Microscope photograph (4× objective) of a membrane that a urine sample was filtered through.
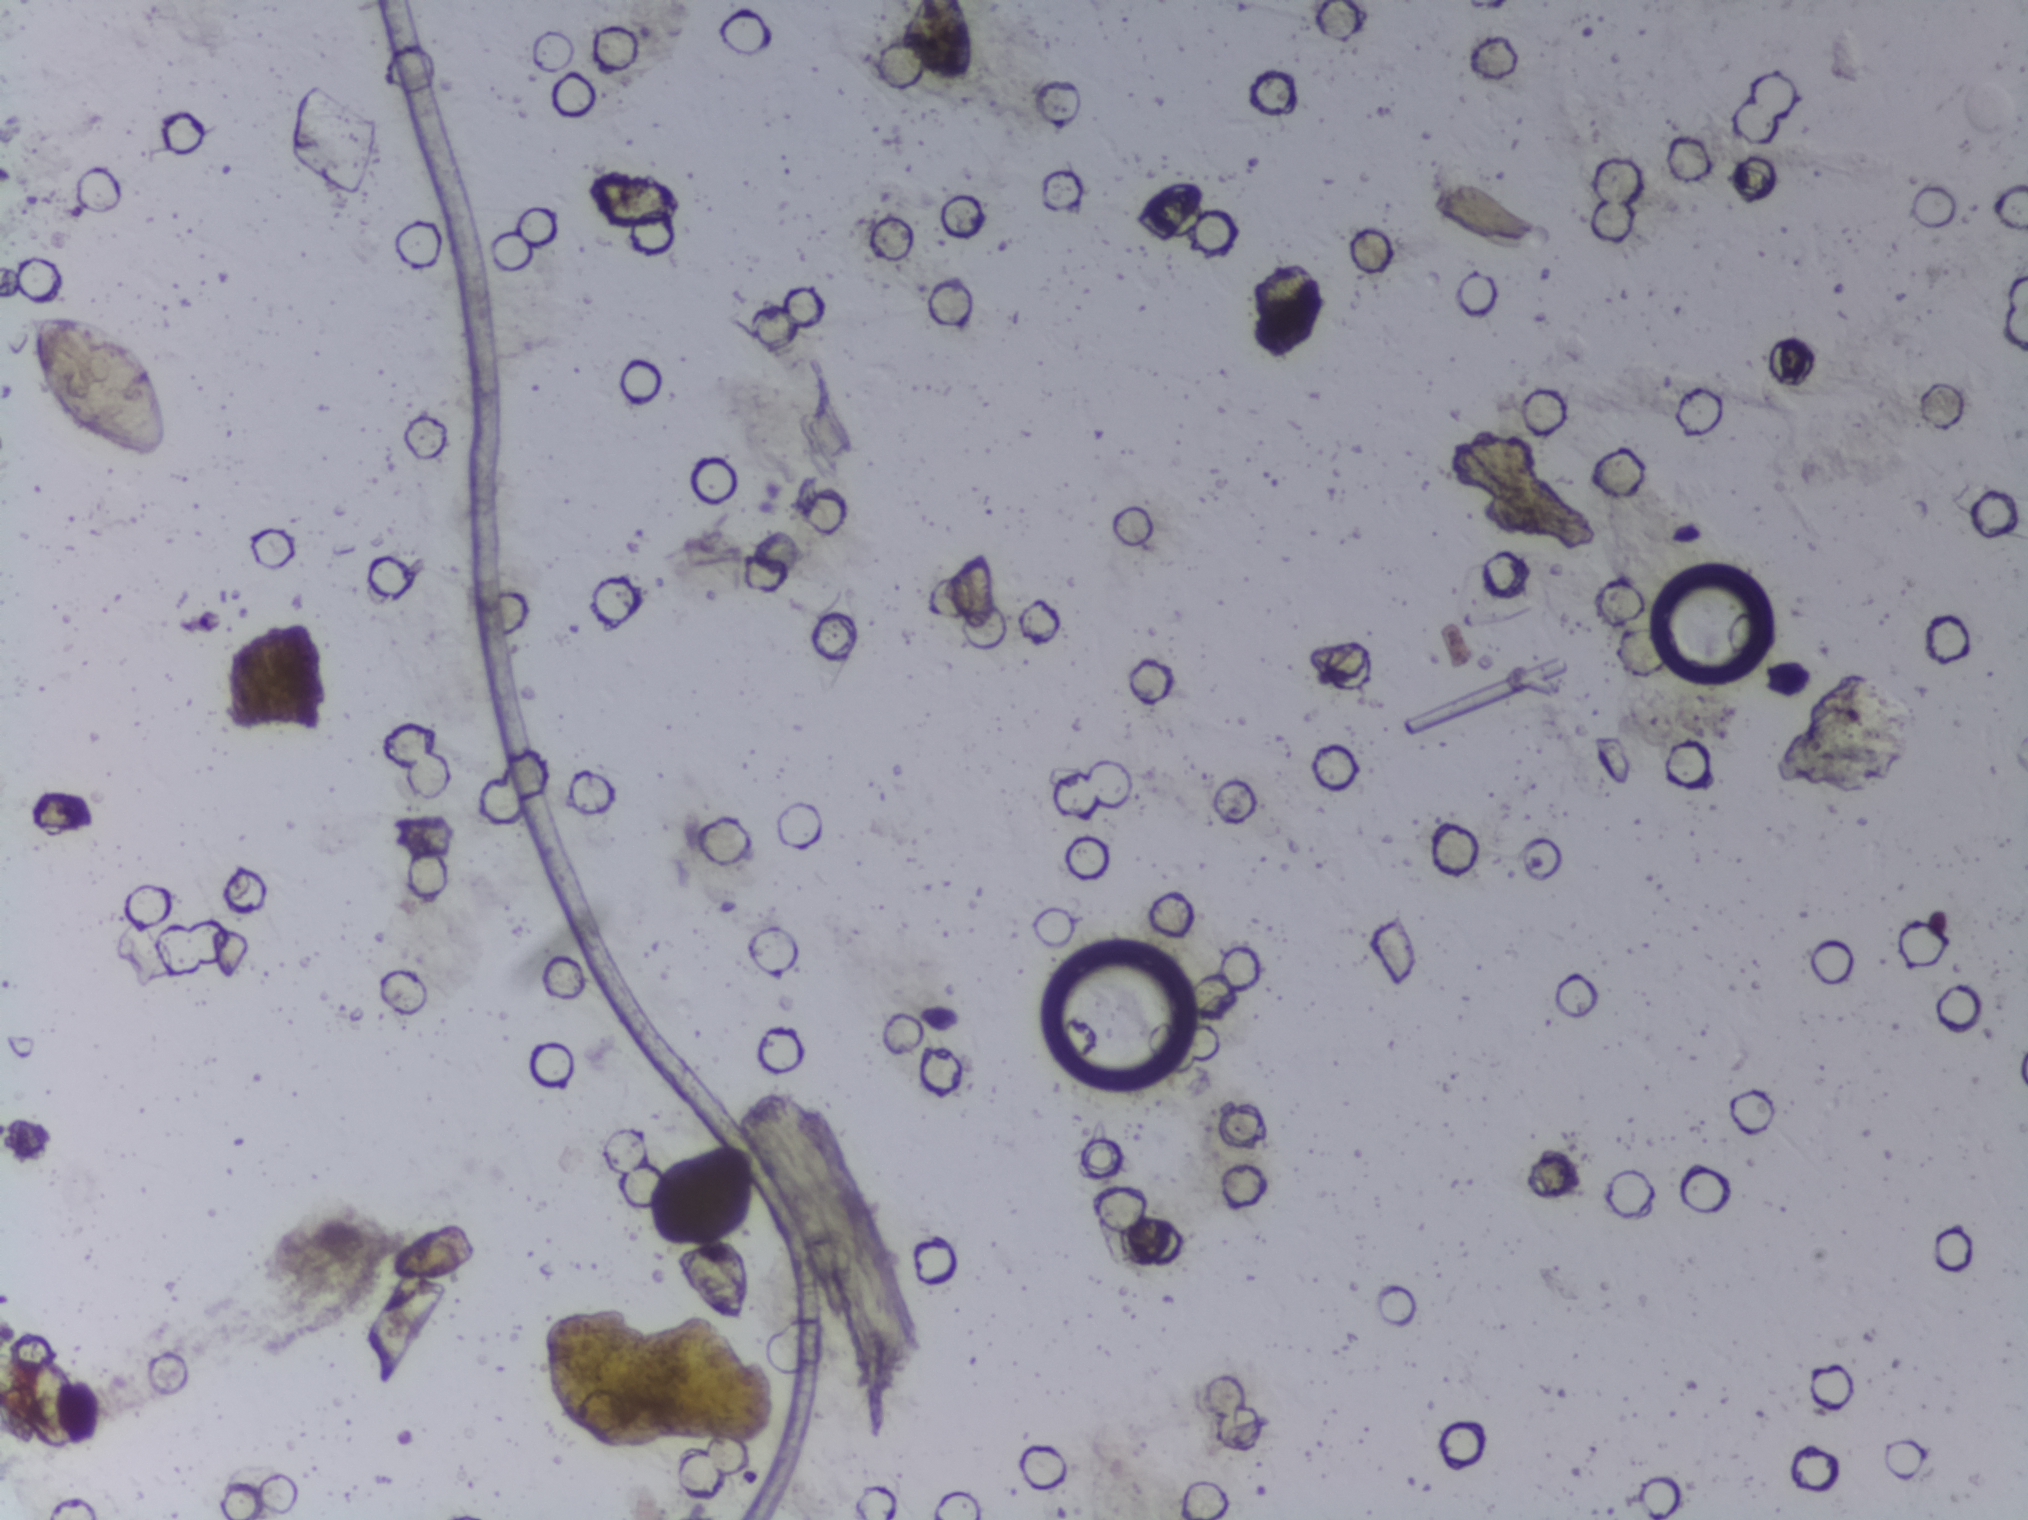
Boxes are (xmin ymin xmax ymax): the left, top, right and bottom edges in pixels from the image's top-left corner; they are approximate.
The expert annotation outlines Schistosoma eggs at (xmin=26 ymin=314 xmax=169 ymax=460). An outlined area can hold more than one egg.